Photomicrograph of a urine filtration membrane, 4× objective. The field of view is about 1.5 mm × 1.1 mm.
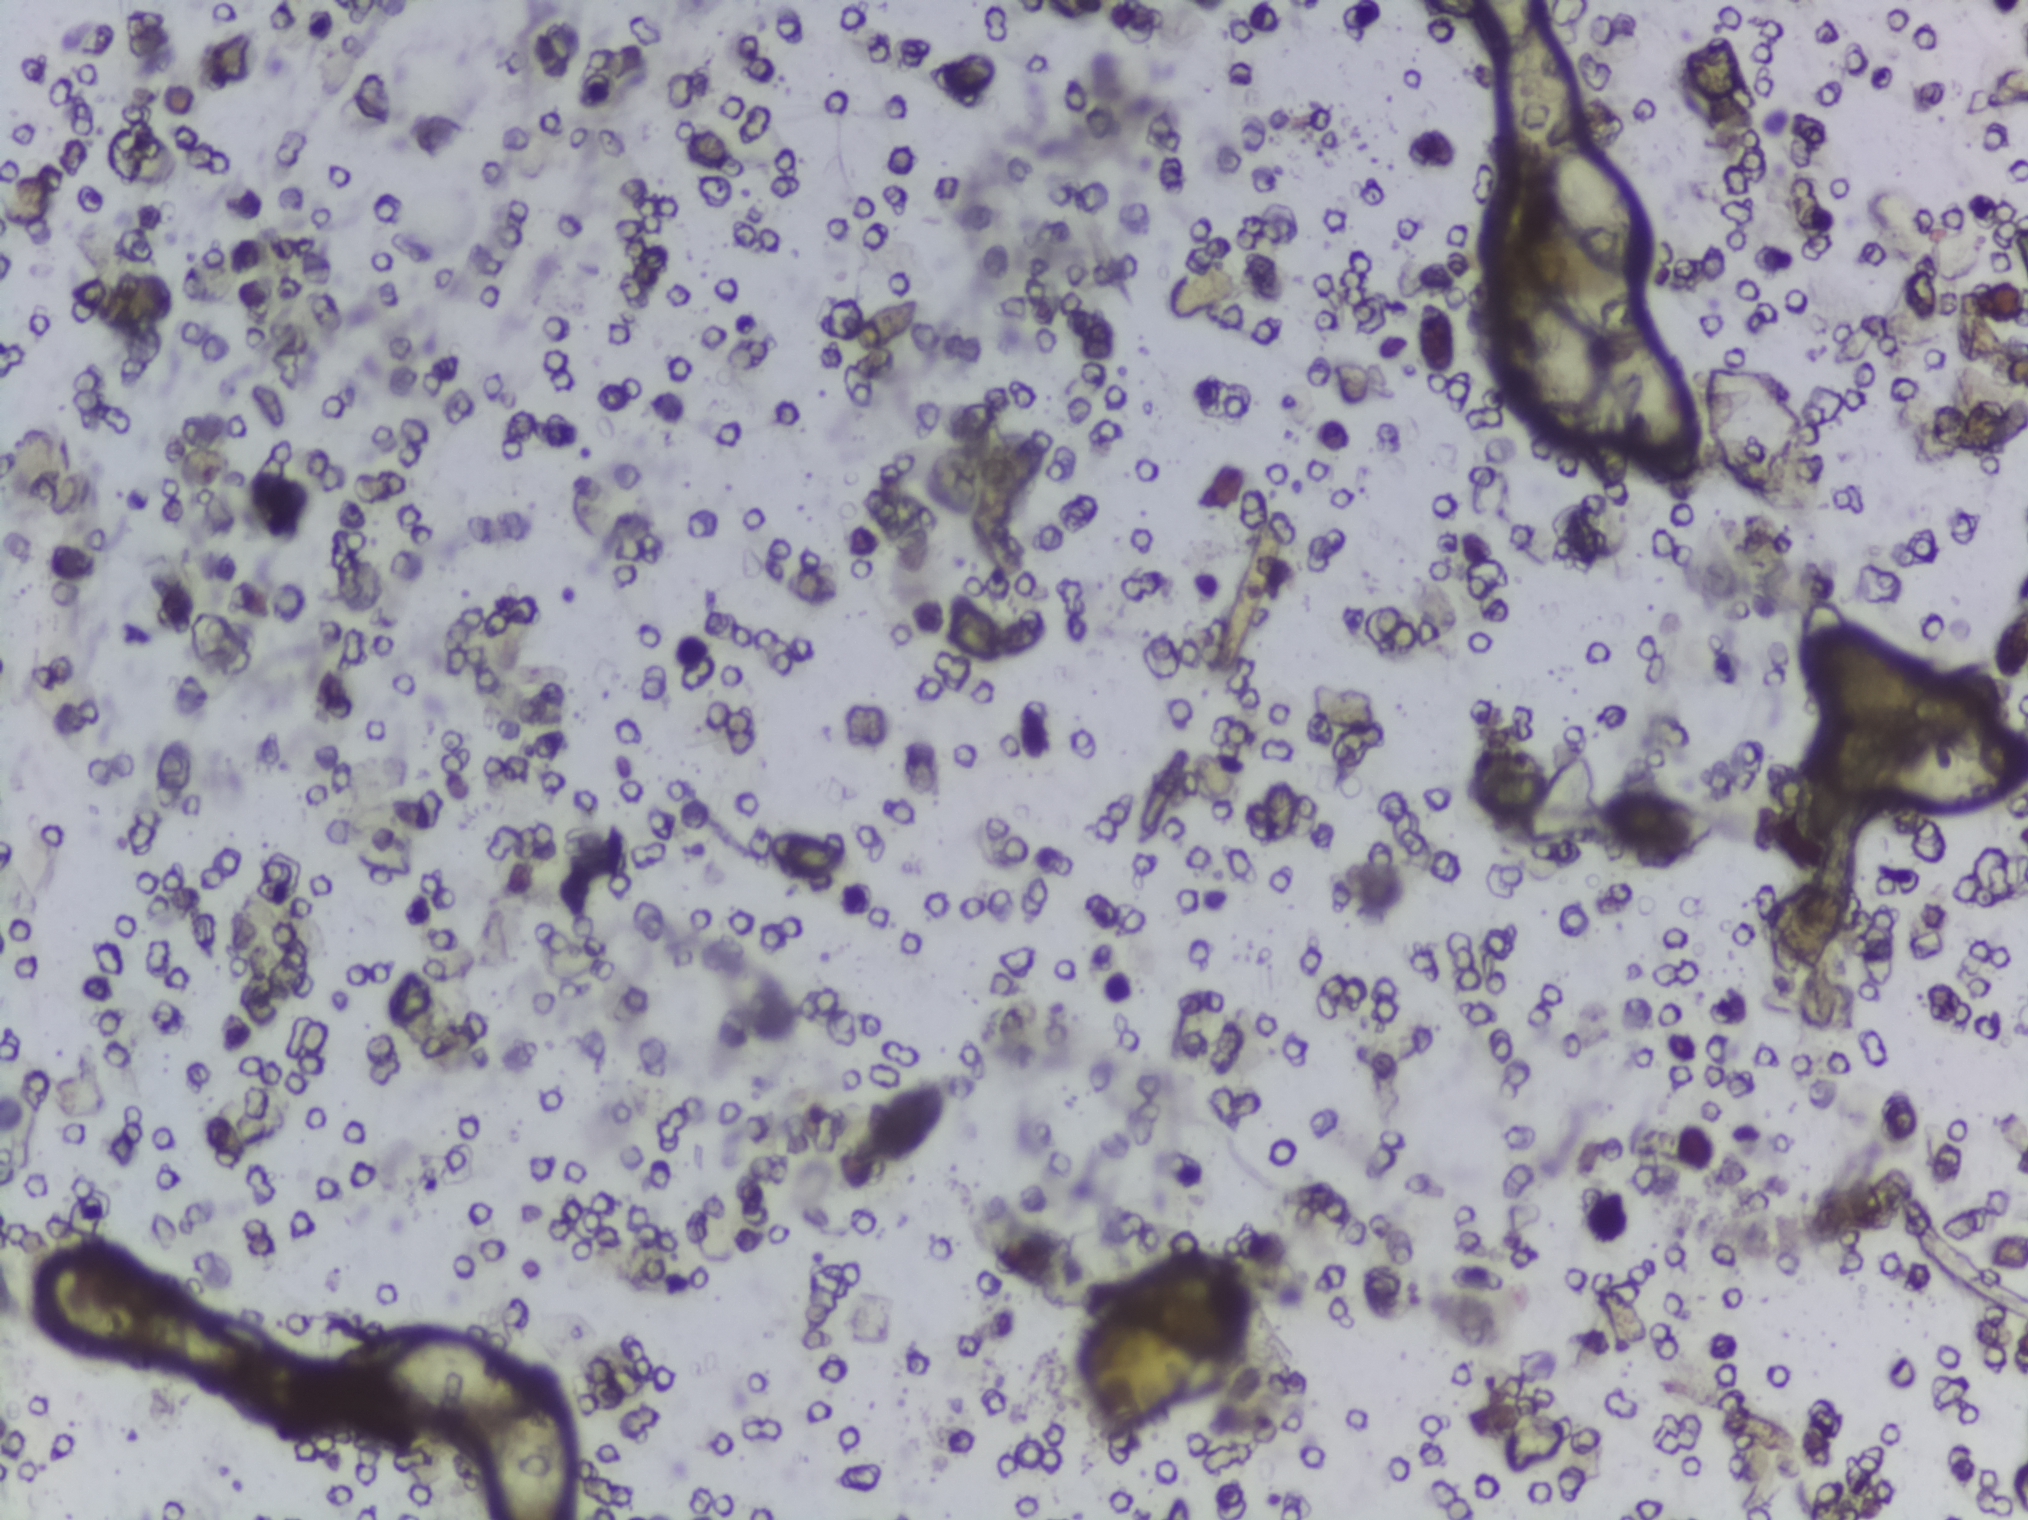
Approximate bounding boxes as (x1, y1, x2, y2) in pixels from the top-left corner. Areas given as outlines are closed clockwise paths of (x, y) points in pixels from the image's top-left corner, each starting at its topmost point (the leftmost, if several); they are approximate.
Three areas of this image are outlined as Schistosoma eggs, from left to right: box (335, 1327, 575, 1519) (reaching the bottom edge of the frame); outline (1478, 0), (1539, 0), (1538, 11), (1571, 44), (1576, 62), (1570, 122), (1558, 148), (1569, 144), (1606, 159), (1637, 188), (1651, 266), (1647, 278), (1629, 280), (1633, 313), (1676, 347), (1697, 413), (1695, 451), (1684, 482), (1664, 478), (1637, 451), (1626, 485), (1606, 487), (1562, 435), (1559, 391), (1566, 370), (1577, 355), (1596, 360), (1600, 339), (1579, 326), (1521, 256), (1522, 211), (1525, 202), (1549, 194), (1551, 163), (1525, 177), (1505, 158), (1499, 134), (1501, 57), (1487, 39) (reaching the top edge of the frame); box (1874, 716, 2027, 811) (reaching the right edge of the frame). About 2.6% of the image's pixels are marked (the marked pixels themselves, not the boxes and the outline around them). Eggs that touch can end up inside the same outlined area. Any one outlined egg may, rarely, be S. mansoni rather than S. haematobium.